One field of view of a urine filter membrane, 4× objective, 2028 × 1520 pixels.
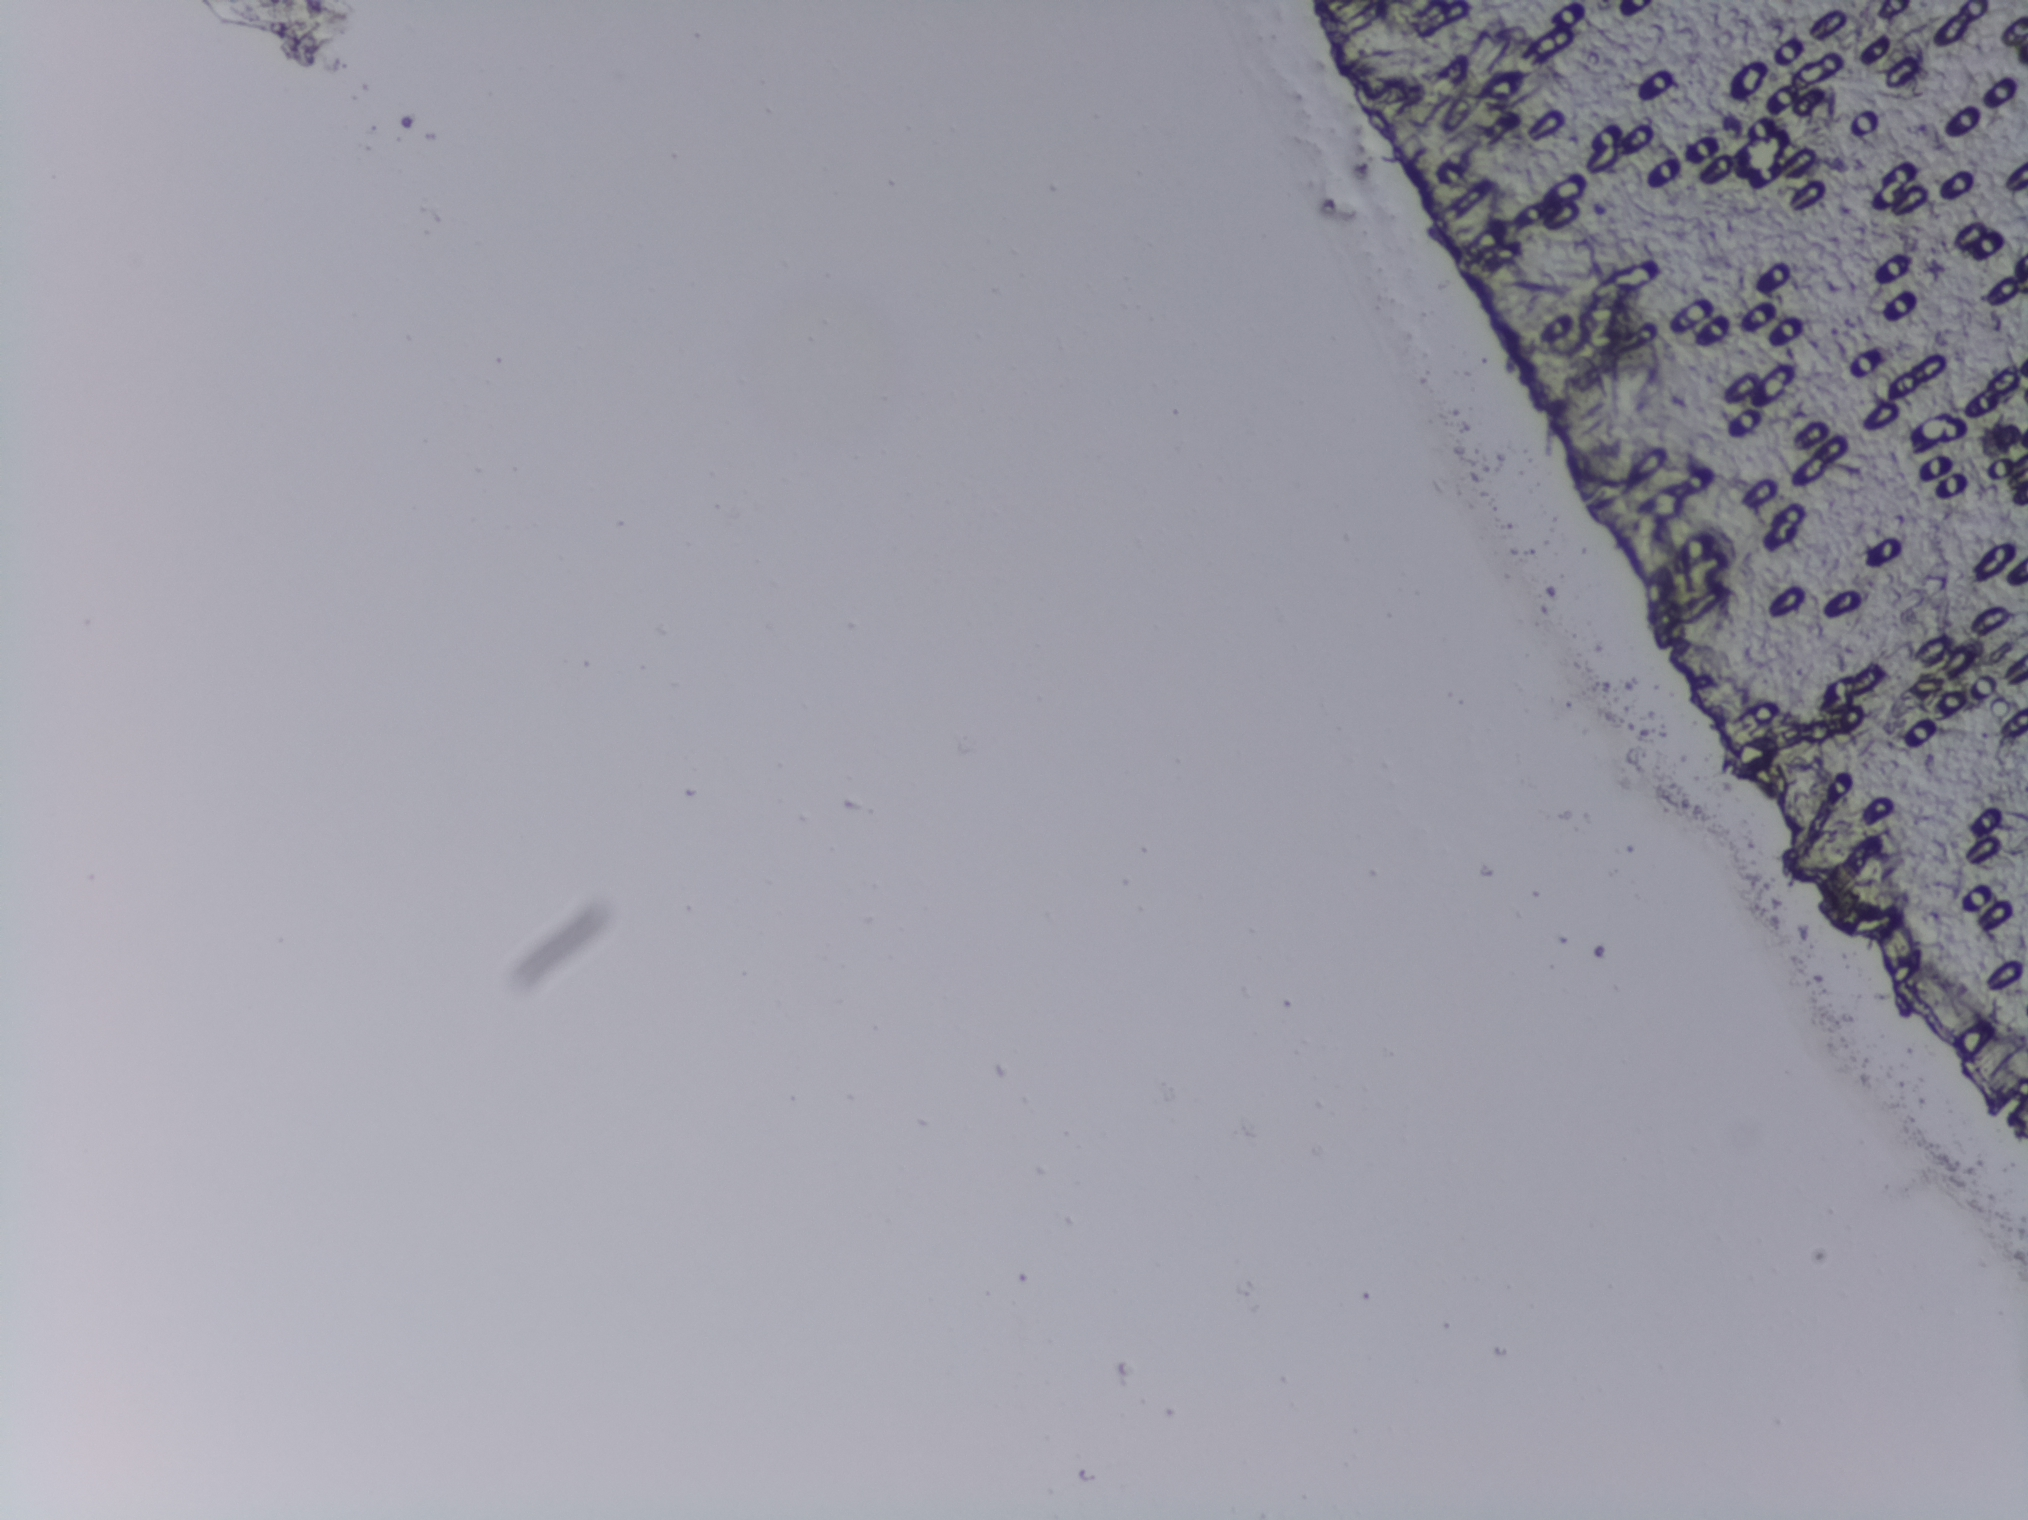
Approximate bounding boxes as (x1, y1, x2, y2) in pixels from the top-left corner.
Schistosoma eggs: none outlined.